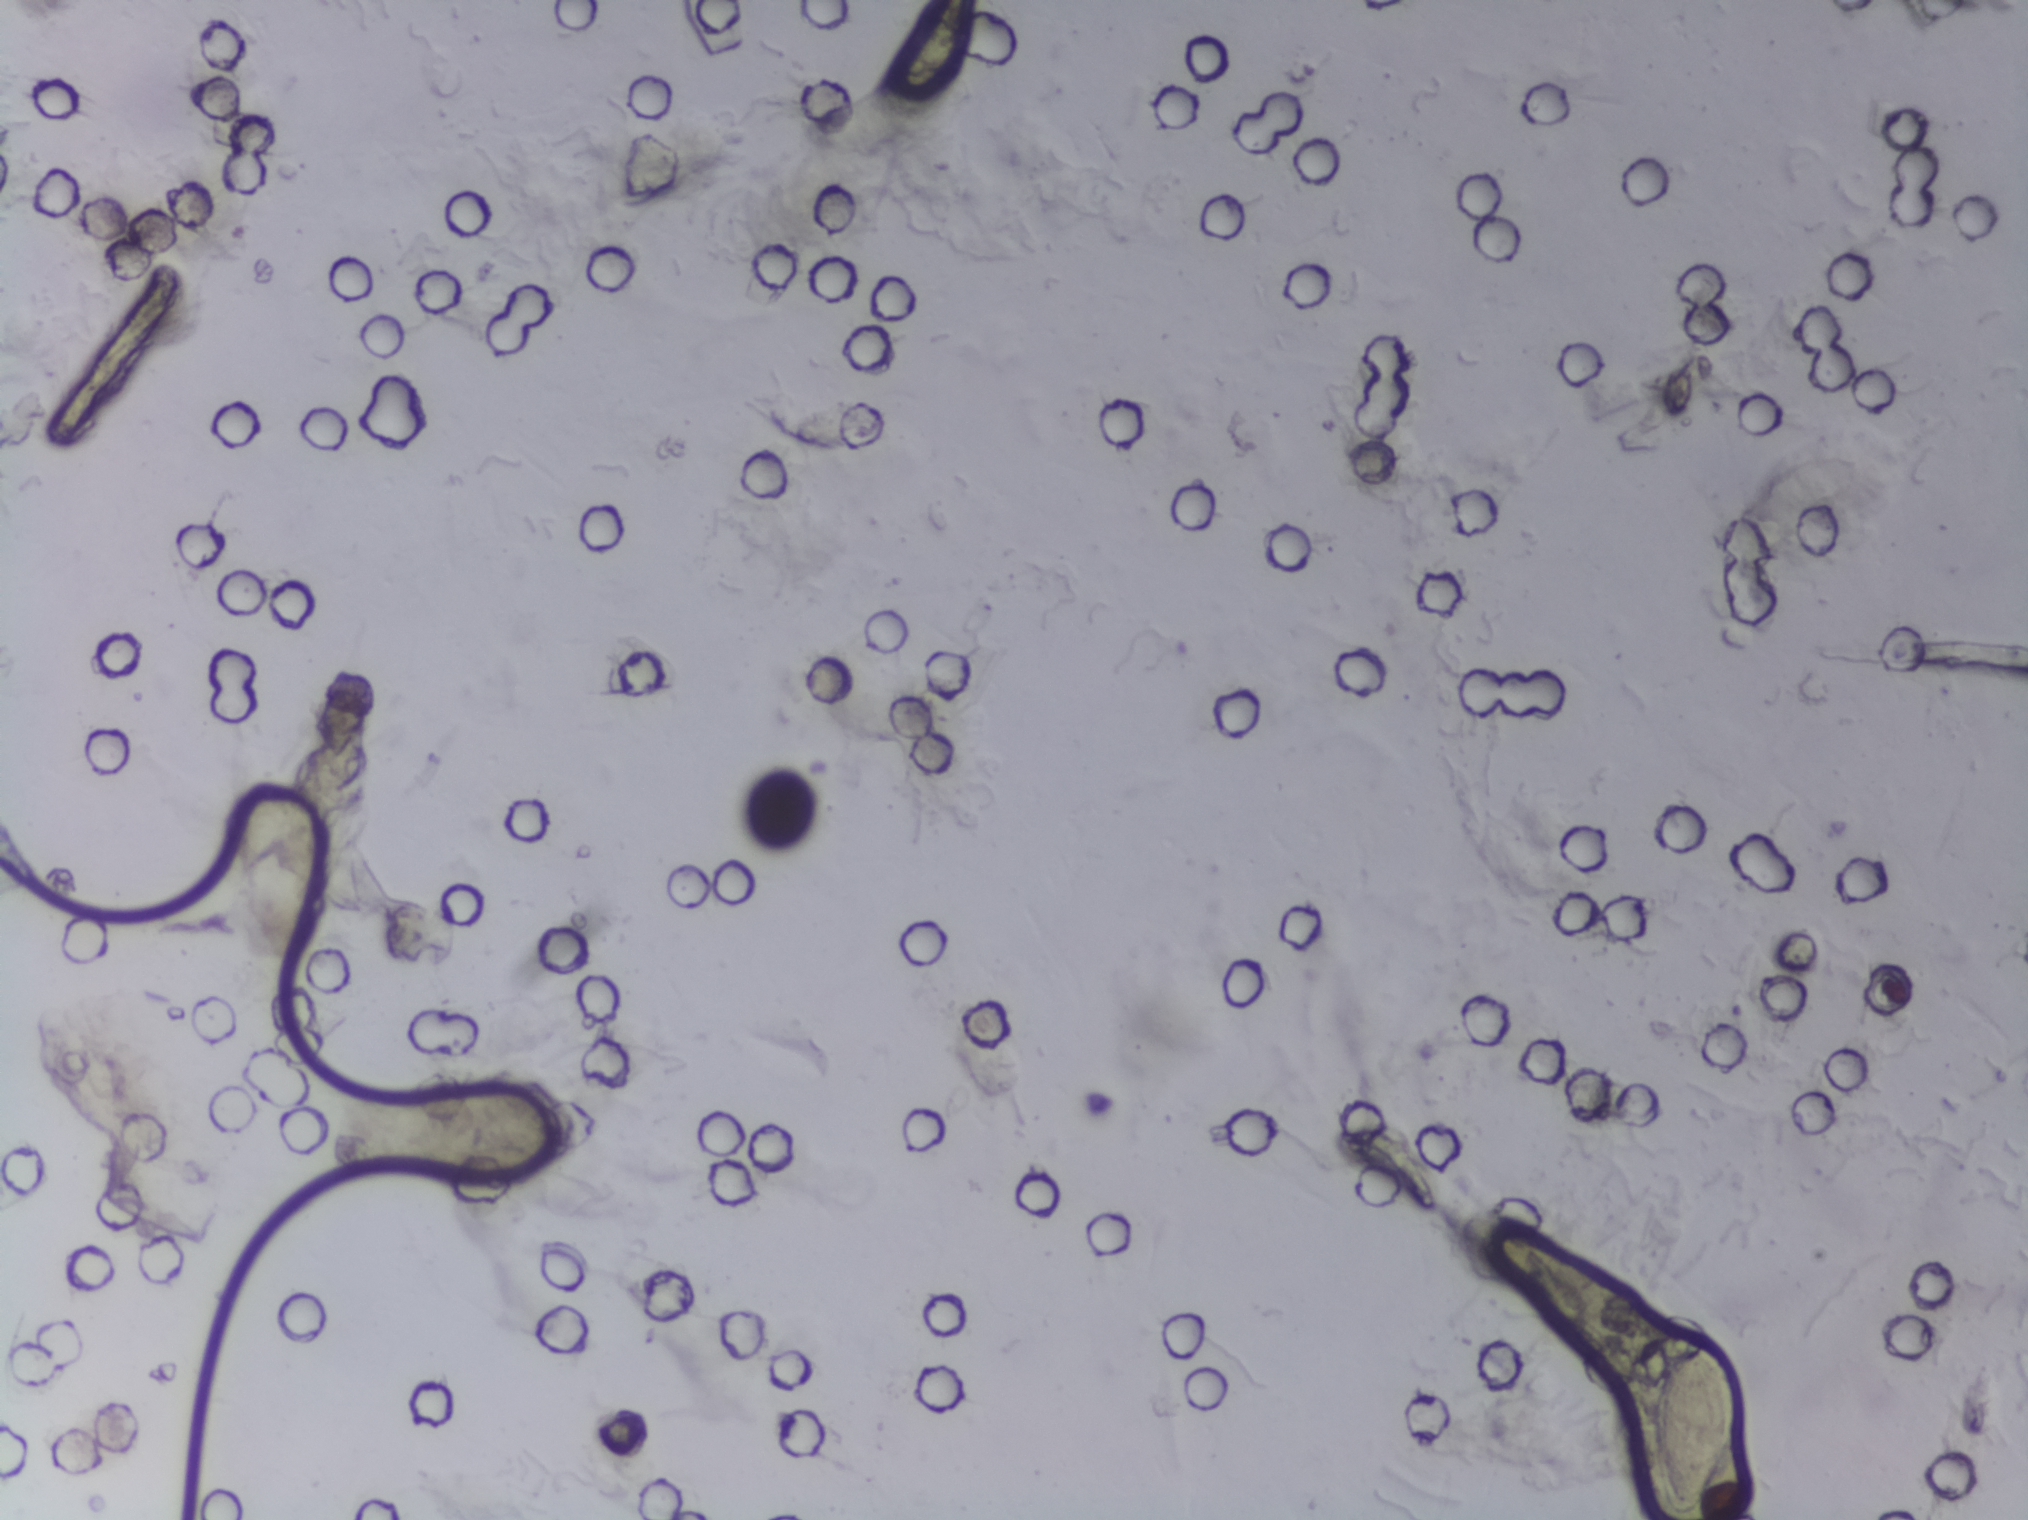
Urine filter membrane photographed through a 4× microscope objective. Field of view: about 1.5 mm wide and 1.1 mm high.
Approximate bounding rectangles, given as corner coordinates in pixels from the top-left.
The expert annotation outlines Schistosoma eggs at (x1=1645, y1=1338, x2=1737, y2=1514). About 0.4% of the image's pixels are marked (the marked pixels themselves, not the box around them). A single outlined area may contain several eggs.